Urine filtration membrane under a 4× objective, photographed by an automated digital microscope.
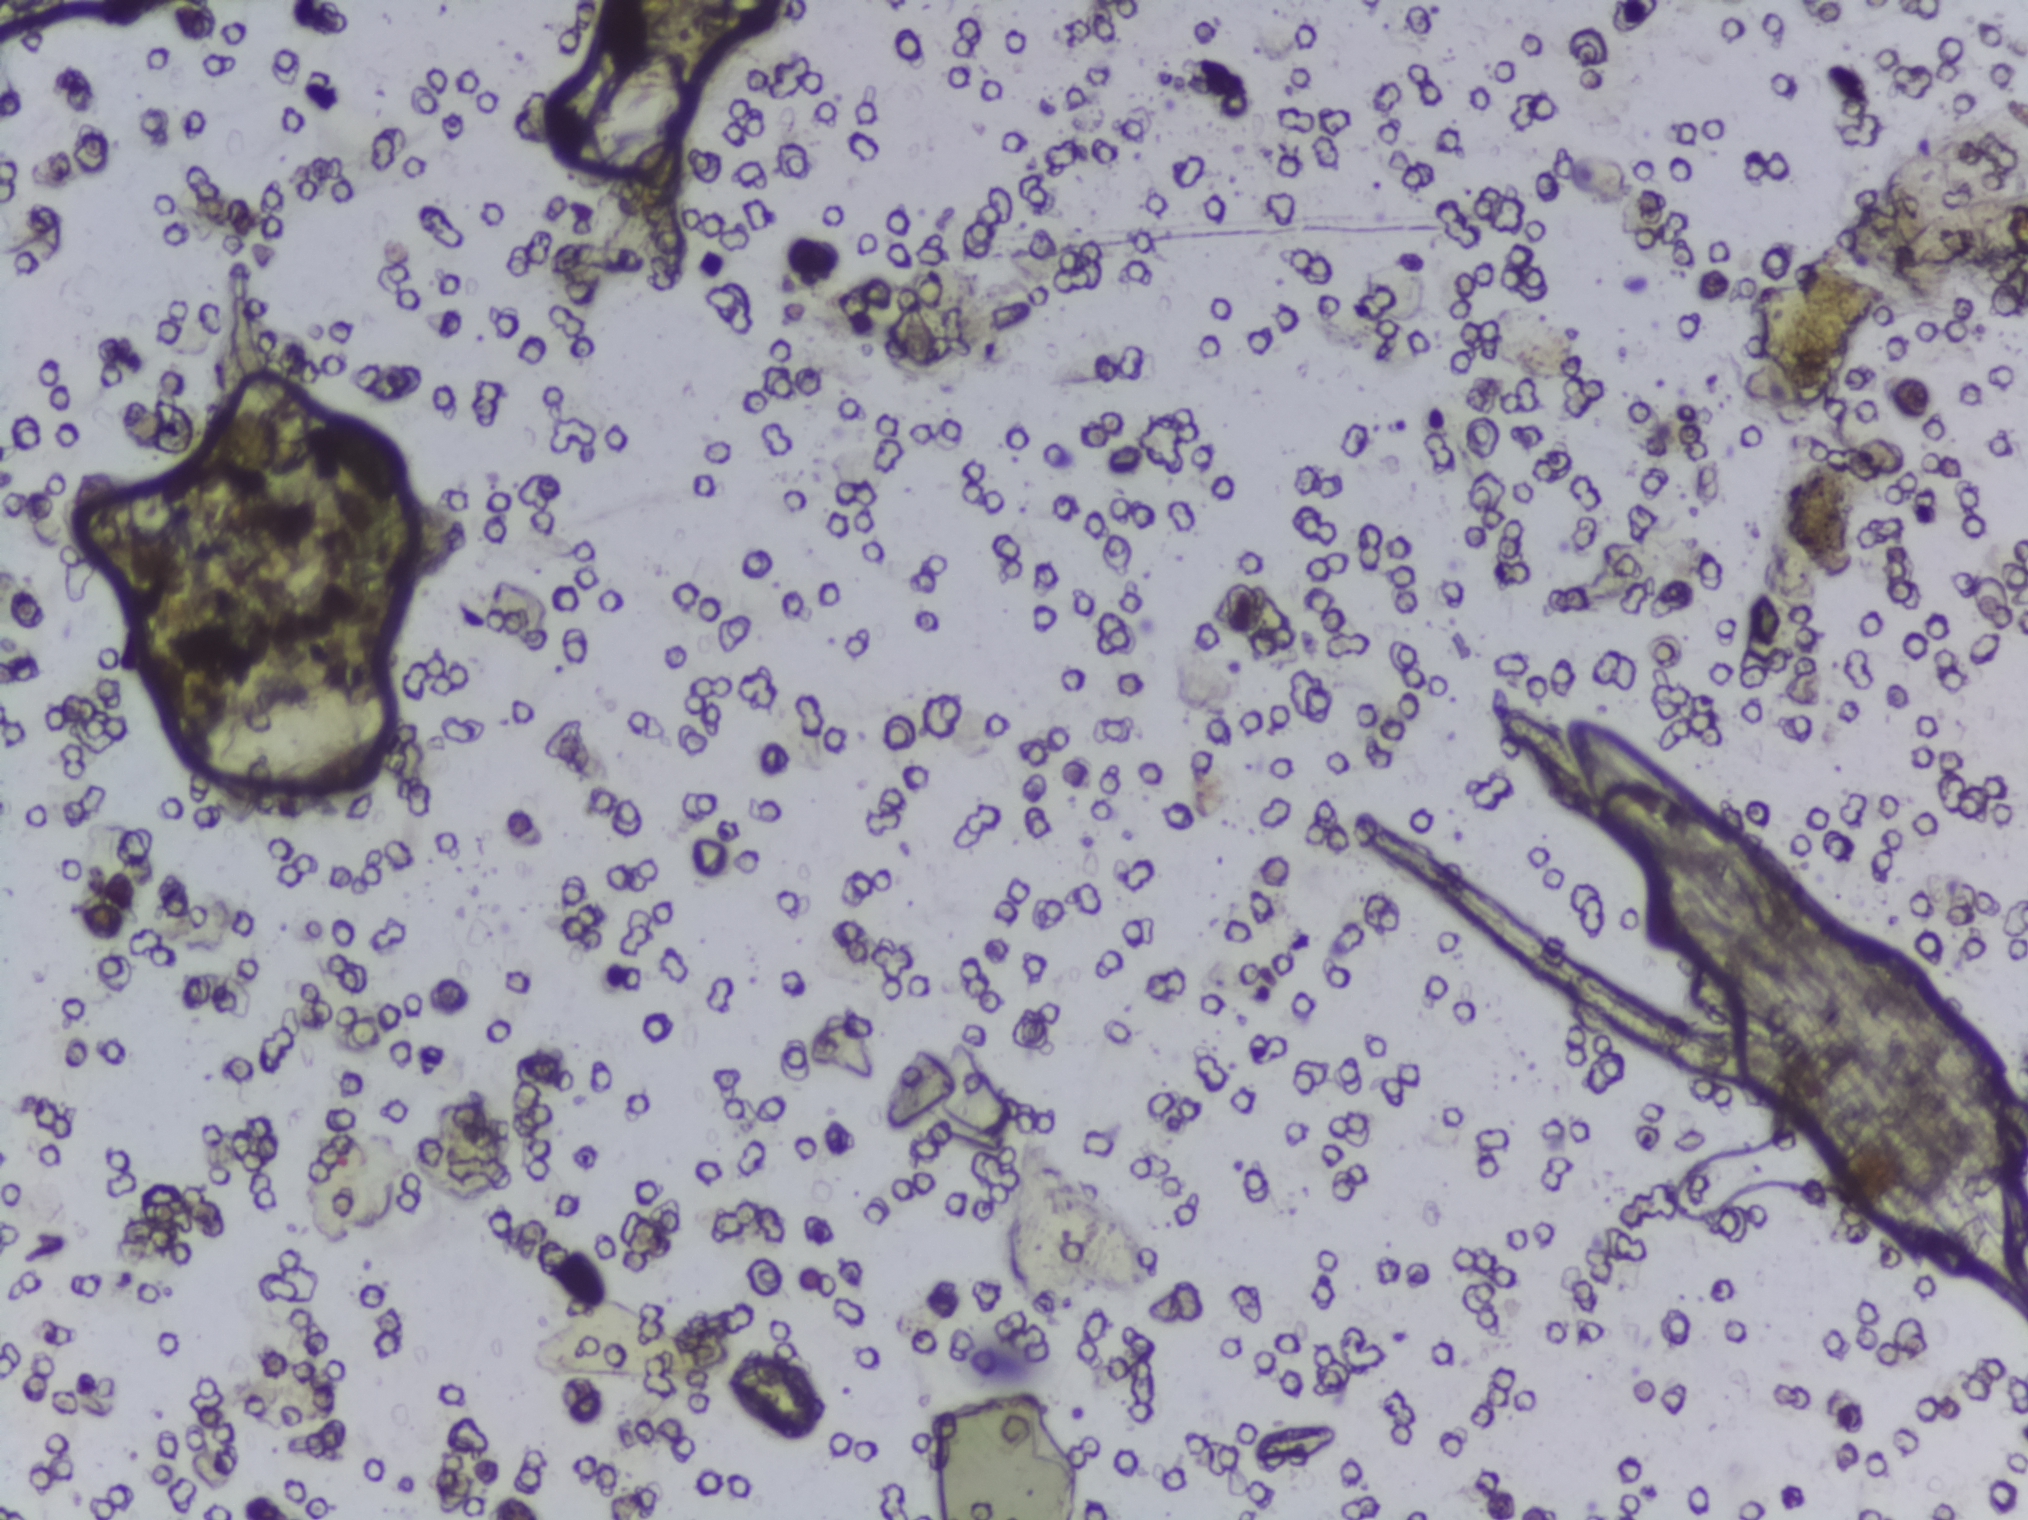
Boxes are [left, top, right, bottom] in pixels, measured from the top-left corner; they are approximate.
Schistosoma eggs are outlined in two areas of this image, listed from left to right: [170, 683, 404, 800] and [577, 53, 690, 163]. Eggs that touch can end up inside the same outlined area. Any one outlined egg may, rarely, be S. mansoni rather than S. haematobium.